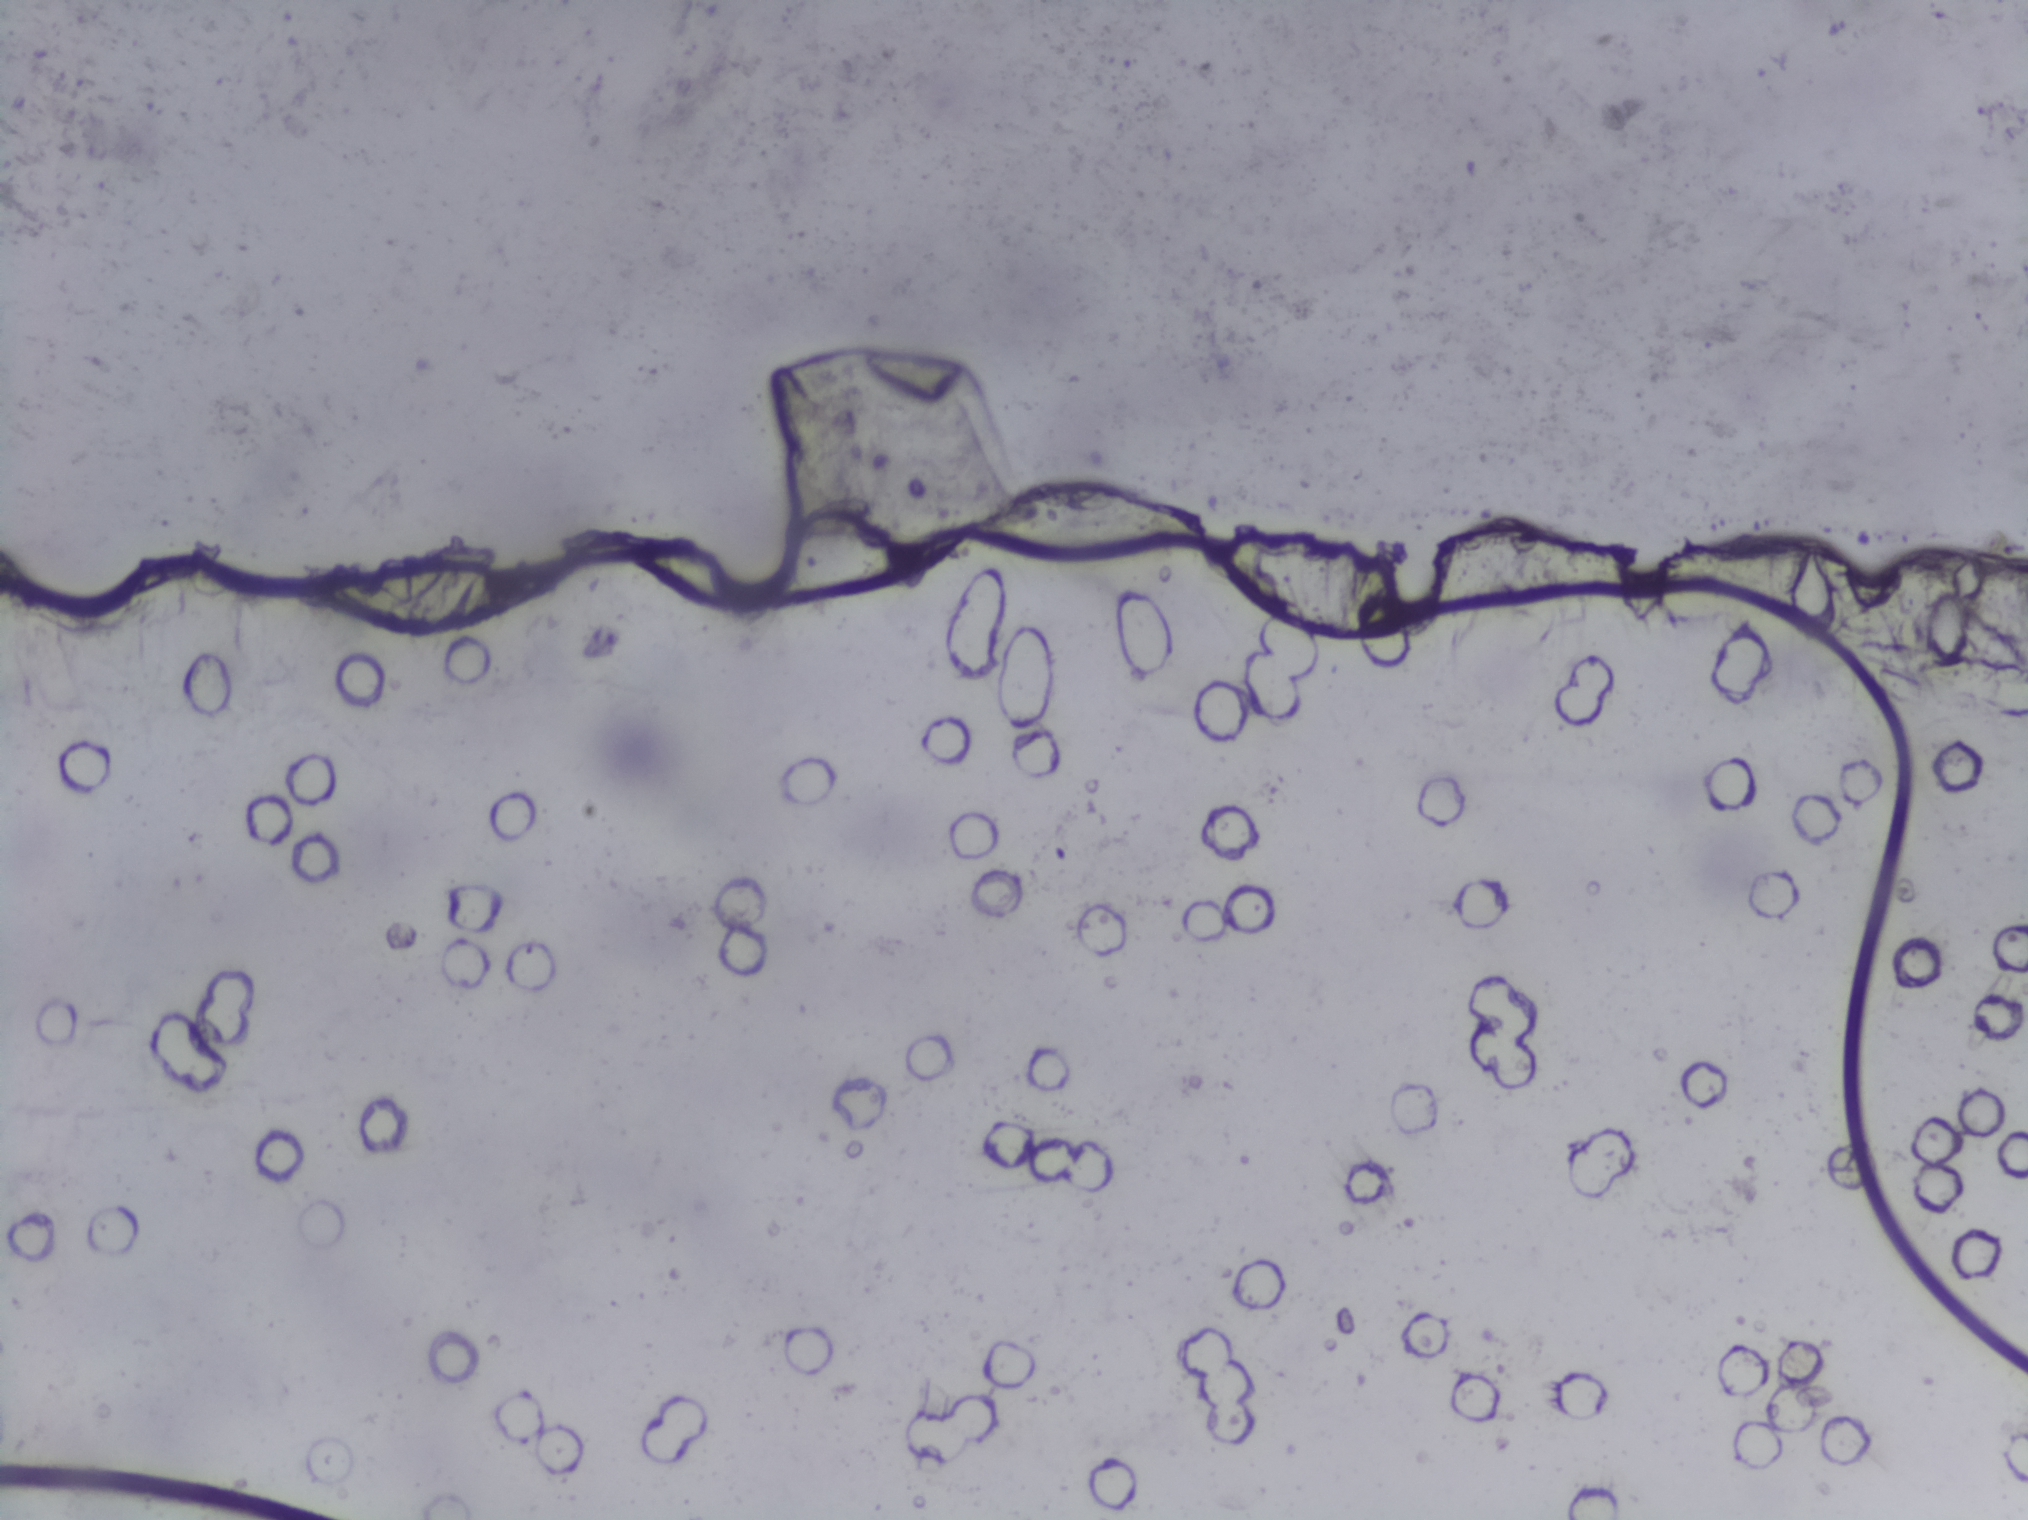
Microscope photograph (4× objective) of a membrane that a urine sample was filtered through.
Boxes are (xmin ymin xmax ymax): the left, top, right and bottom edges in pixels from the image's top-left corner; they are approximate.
The expert annotation outlines no Schistosoma egg in this image.